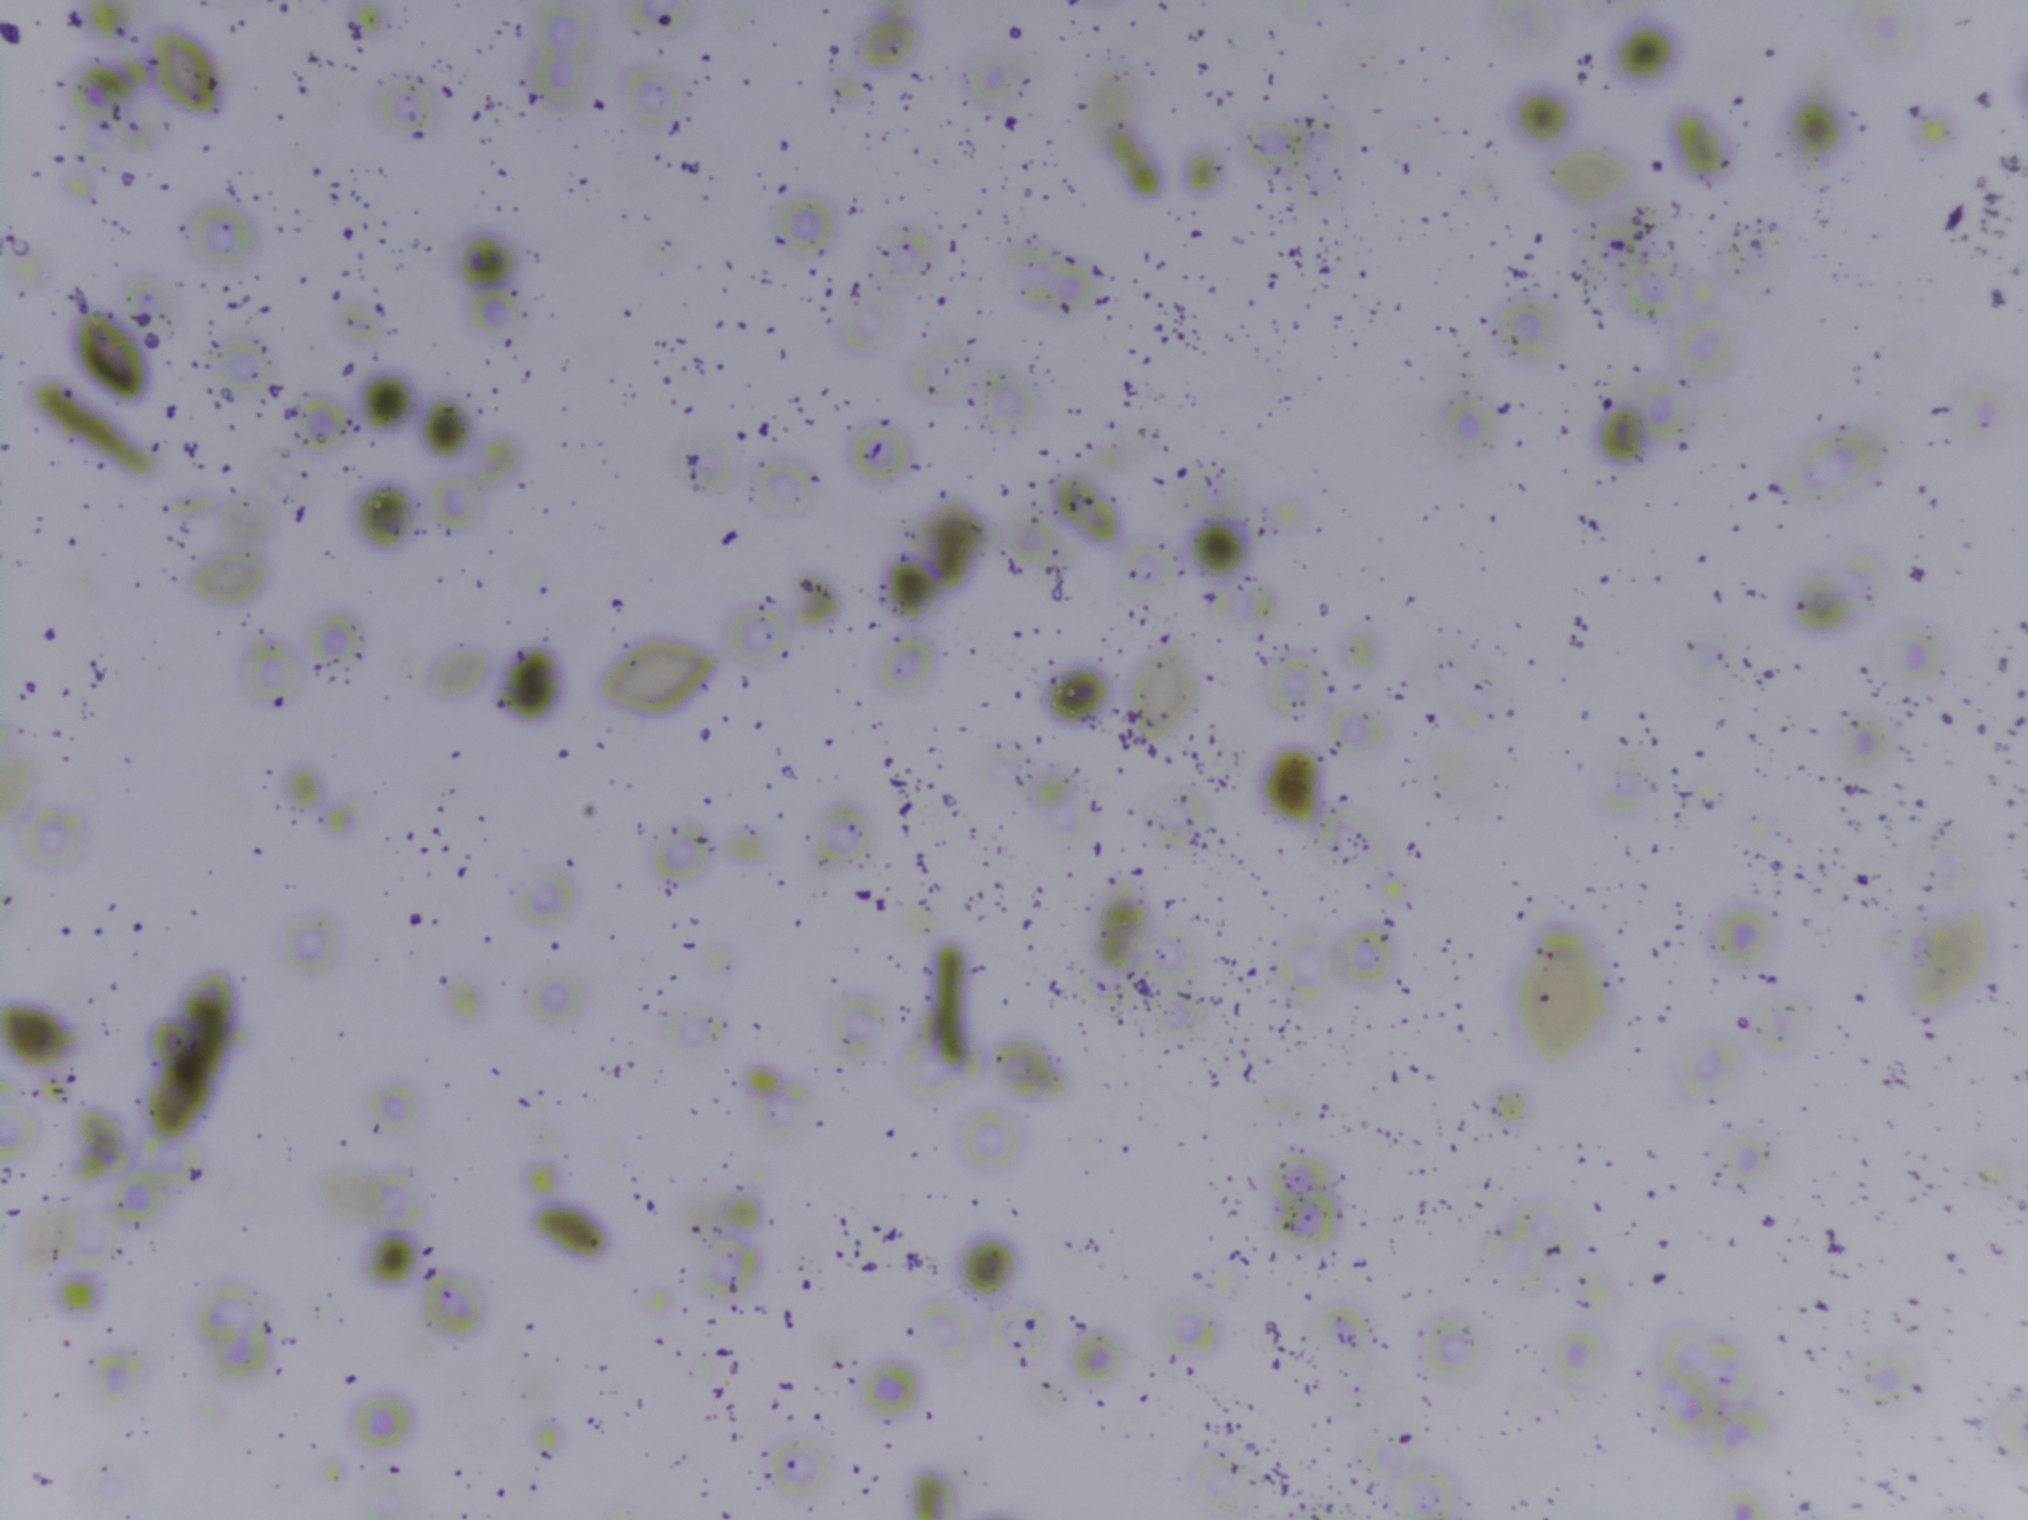
One field of view of a urine filter membrane, 4× objective, 2028 × 1520 pixels. Field of view: about 1.5 mm wide and 1.1 mm high.
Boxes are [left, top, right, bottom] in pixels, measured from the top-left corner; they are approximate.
Schistosoma eggs: none outlined.